Microscope photograph (4× objective) of a membrane that a urine sample was filtered through. Field of view: about 1.5 mm wide and 1.1 mm high.
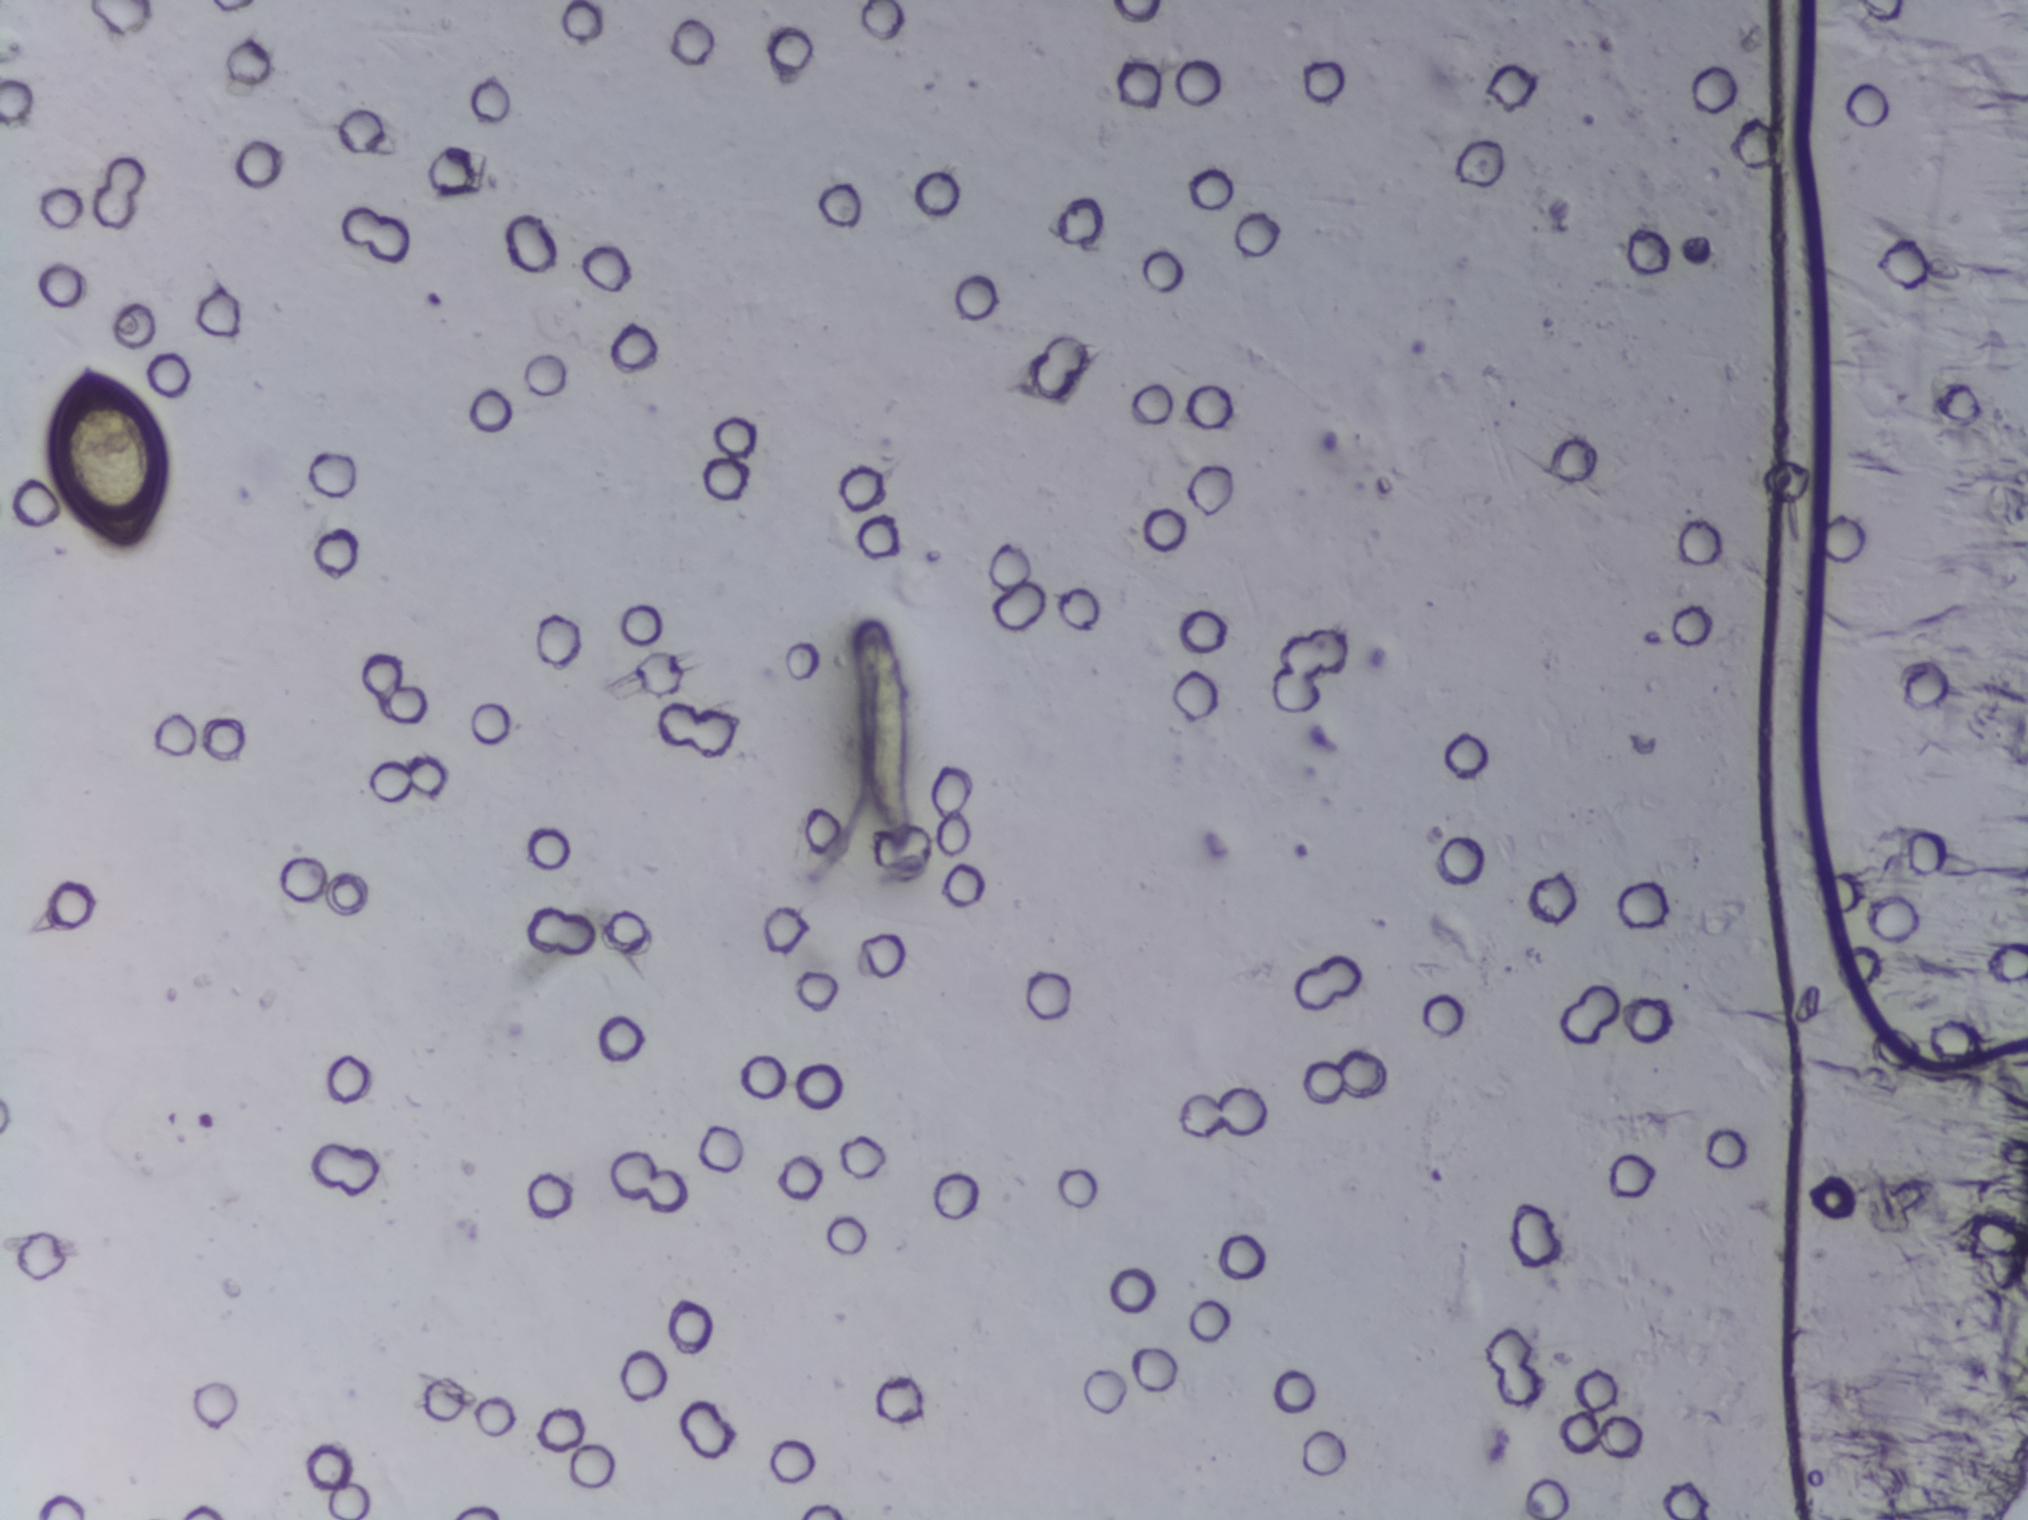
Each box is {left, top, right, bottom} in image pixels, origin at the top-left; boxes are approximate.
Schistosoma eggs are outlined in one area of this image: {52, 355, 163, 547}. An outlined area can hold more than one egg.